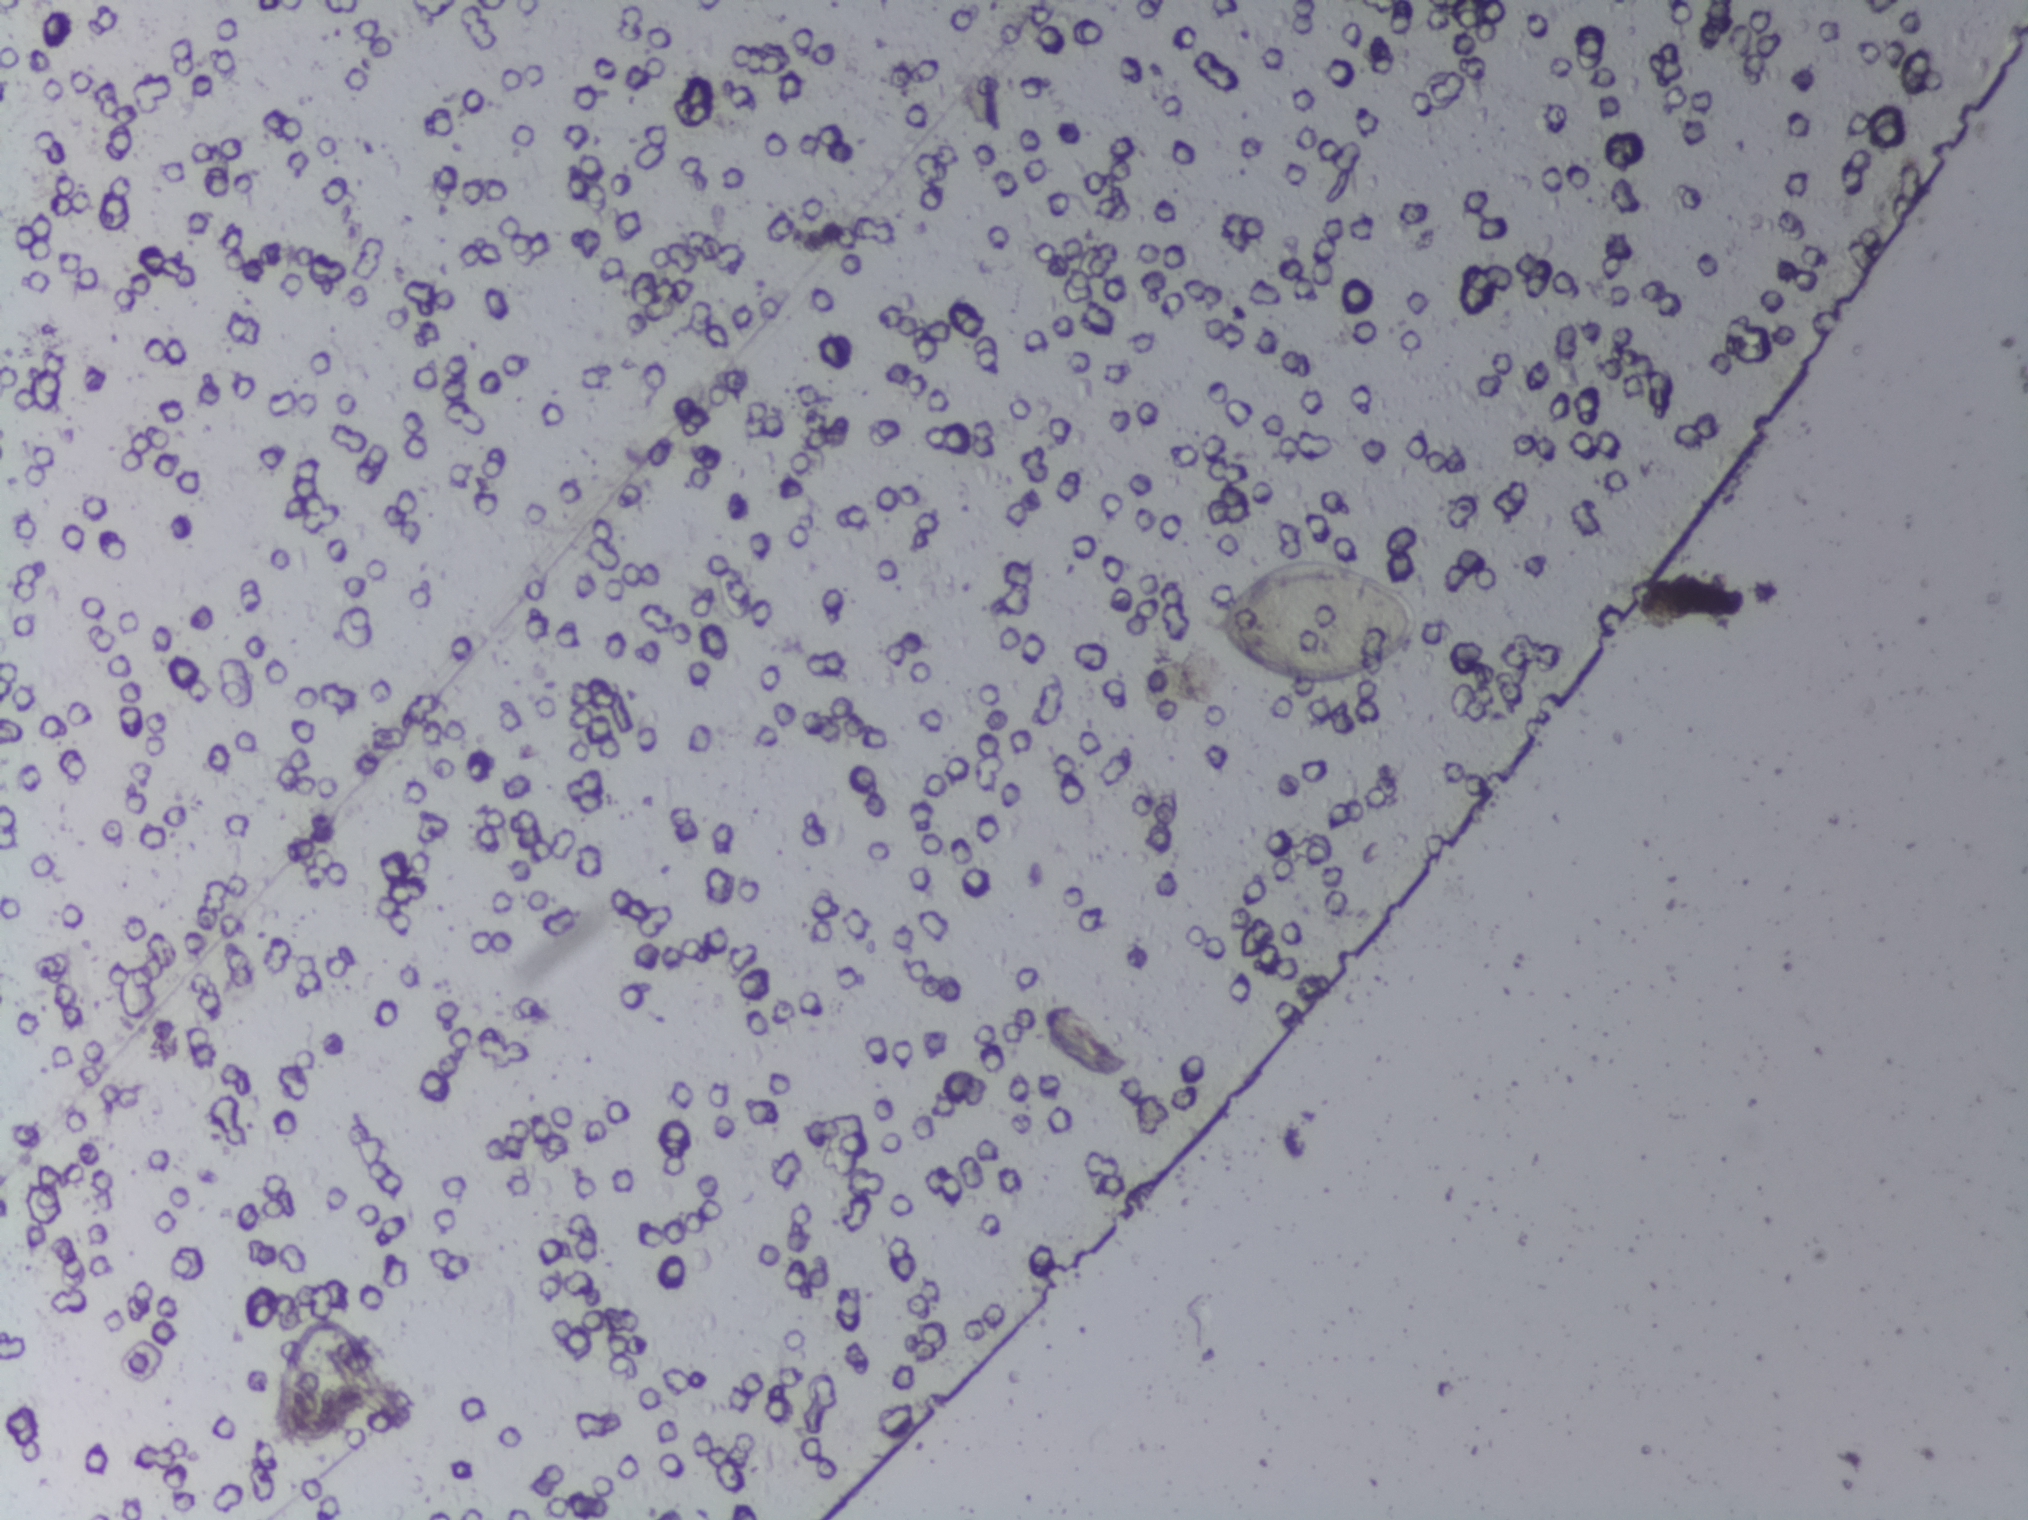
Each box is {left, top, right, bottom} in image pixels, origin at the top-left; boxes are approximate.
Schistosoma eggs, outlined areas: {1213, 557, 1421, 685}. A single outlined area may contain several eggs.
Photomicrograph of a urine filtration membrane, 4× objective. Field of view: about 1.5 mm wide and 1.1 mm high.